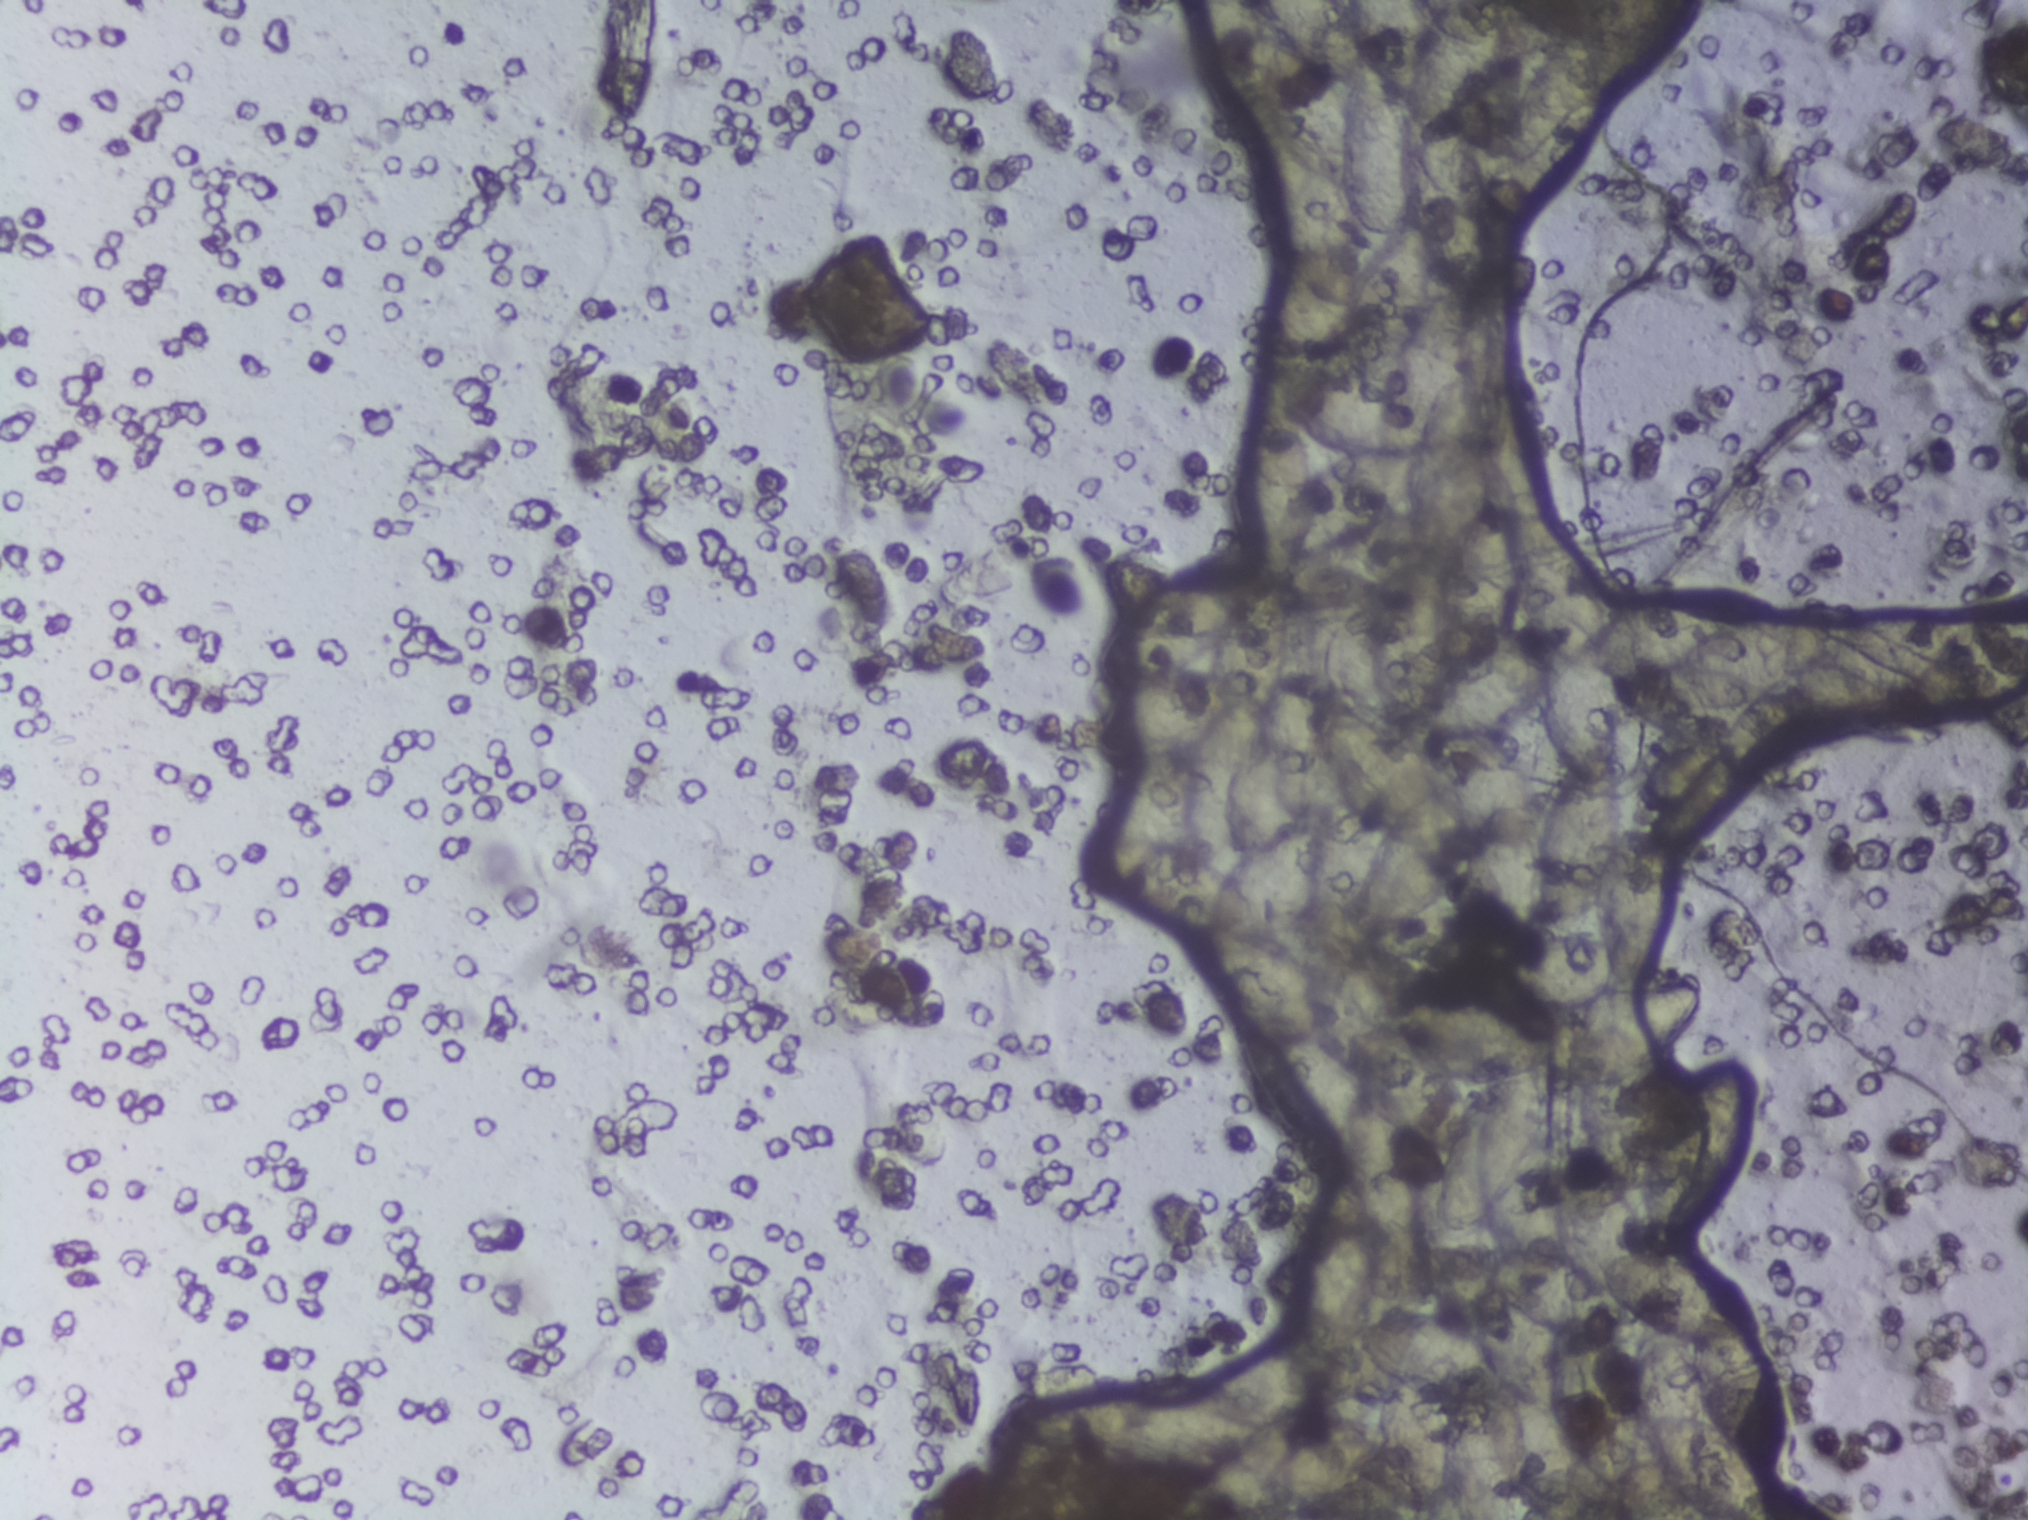
Urine filtration membrane under a 4× objective, photographed by an automated digital microscope. The image covers about 1.5 × 1.1 mm of the membrane.
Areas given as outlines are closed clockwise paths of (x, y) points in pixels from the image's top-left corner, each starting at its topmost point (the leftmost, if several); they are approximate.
Schistosoma eggs are outlined in one area of this image: outline (1189, 0), (1417, 0), (1426, 18), (1436, 0), (1501, 0), (1505, 36), (1499, 51), (1581, 26), (1601, 85), (1589, 160), (1548, 209), (1516, 222), (1490, 223), (1490, 265), (1502, 297), (1501, 361), (1537, 454), (1550, 510), (1584, 545), (1615, 616), (1692, 598), (1755, 599), (1771, 606), (1777, 620), (1817, 620), (1826, 636), (1867, 615), (1893, 611), (1947, 612), (1957, 627), (1998, 610), (2027, 612), (2027, 676), (2006, 694), (1943, 710), (1920, 710), (1896, 695), (1878, 706), (1818, 716), (1802, 748), (1759, 778), (1746, 778), (1732, 800), (1691, 827), (1663, 836), (1670, 906), (1648, 974), (1698, 971), (1703, 995), (1695, 1016), (1647, 1077), (1672, 1098), (1707, 1063), (1747, 1057), (1760, 1068), (1764, 1105), (1740, 1174), (1705, 1223), (1667, 1232), (1648, 1218), (1660, 1247), (1710, 1262), (1758, 1309), (1760, 1347), (1785, 1397), (1789, 1430), (1784, 1459), (1759, 1477), (1771, 1519), (1611, 1519), (1603, 1497), (1579, 1488), (1577, 1519), (1535, 1519), (1526, 1511), (1525, 1519), (1463, 1519), (1448, 1499), (1438, 1512), (1418, 1514), (1400, 1499), (1384, 1465), (1366, 1485), (1306, 1510), (1187, 1519), (1185, 1502), (1200, 1474), (1080, 1456), (1014, 1428), (1014, 1418), (1029, 1405), (1111, 1397), (1139, 1381), (1204, 1388), (1229, 1374), (1280, 1332), (1300, 1328), (1295, 1275), (1331, 1233), (1282, 1212), (1263, 1184), (1266, 1165), (1321, 1164), (1257, 1090), (1240, 1041), (1246, 1024), (1203, 971), (1199, 936), (1118, 905), (1089, 884), (1080, 862), (1082, 848), (1101, 844), (1108, 806), (1137, 765), (1097, 756), (1089, 740), (1092, 714), (1110, 688), (1098, 676), (1096, 657), (1115, 610), (1171, 569), (1244, 536), (1240, 467), (1261, 380), (1257, 353), (1266, 346), (1266, 316), (1278, 283), (1273, 245), (1275, 239), (1287, 243), (1256, 155), (1256, 115), (1238, 110), (1215, 90), (1196, 43) (eggs clustered together; reaching the top, right and bottom edges of the frame). A single outlined area may contain several eggs.